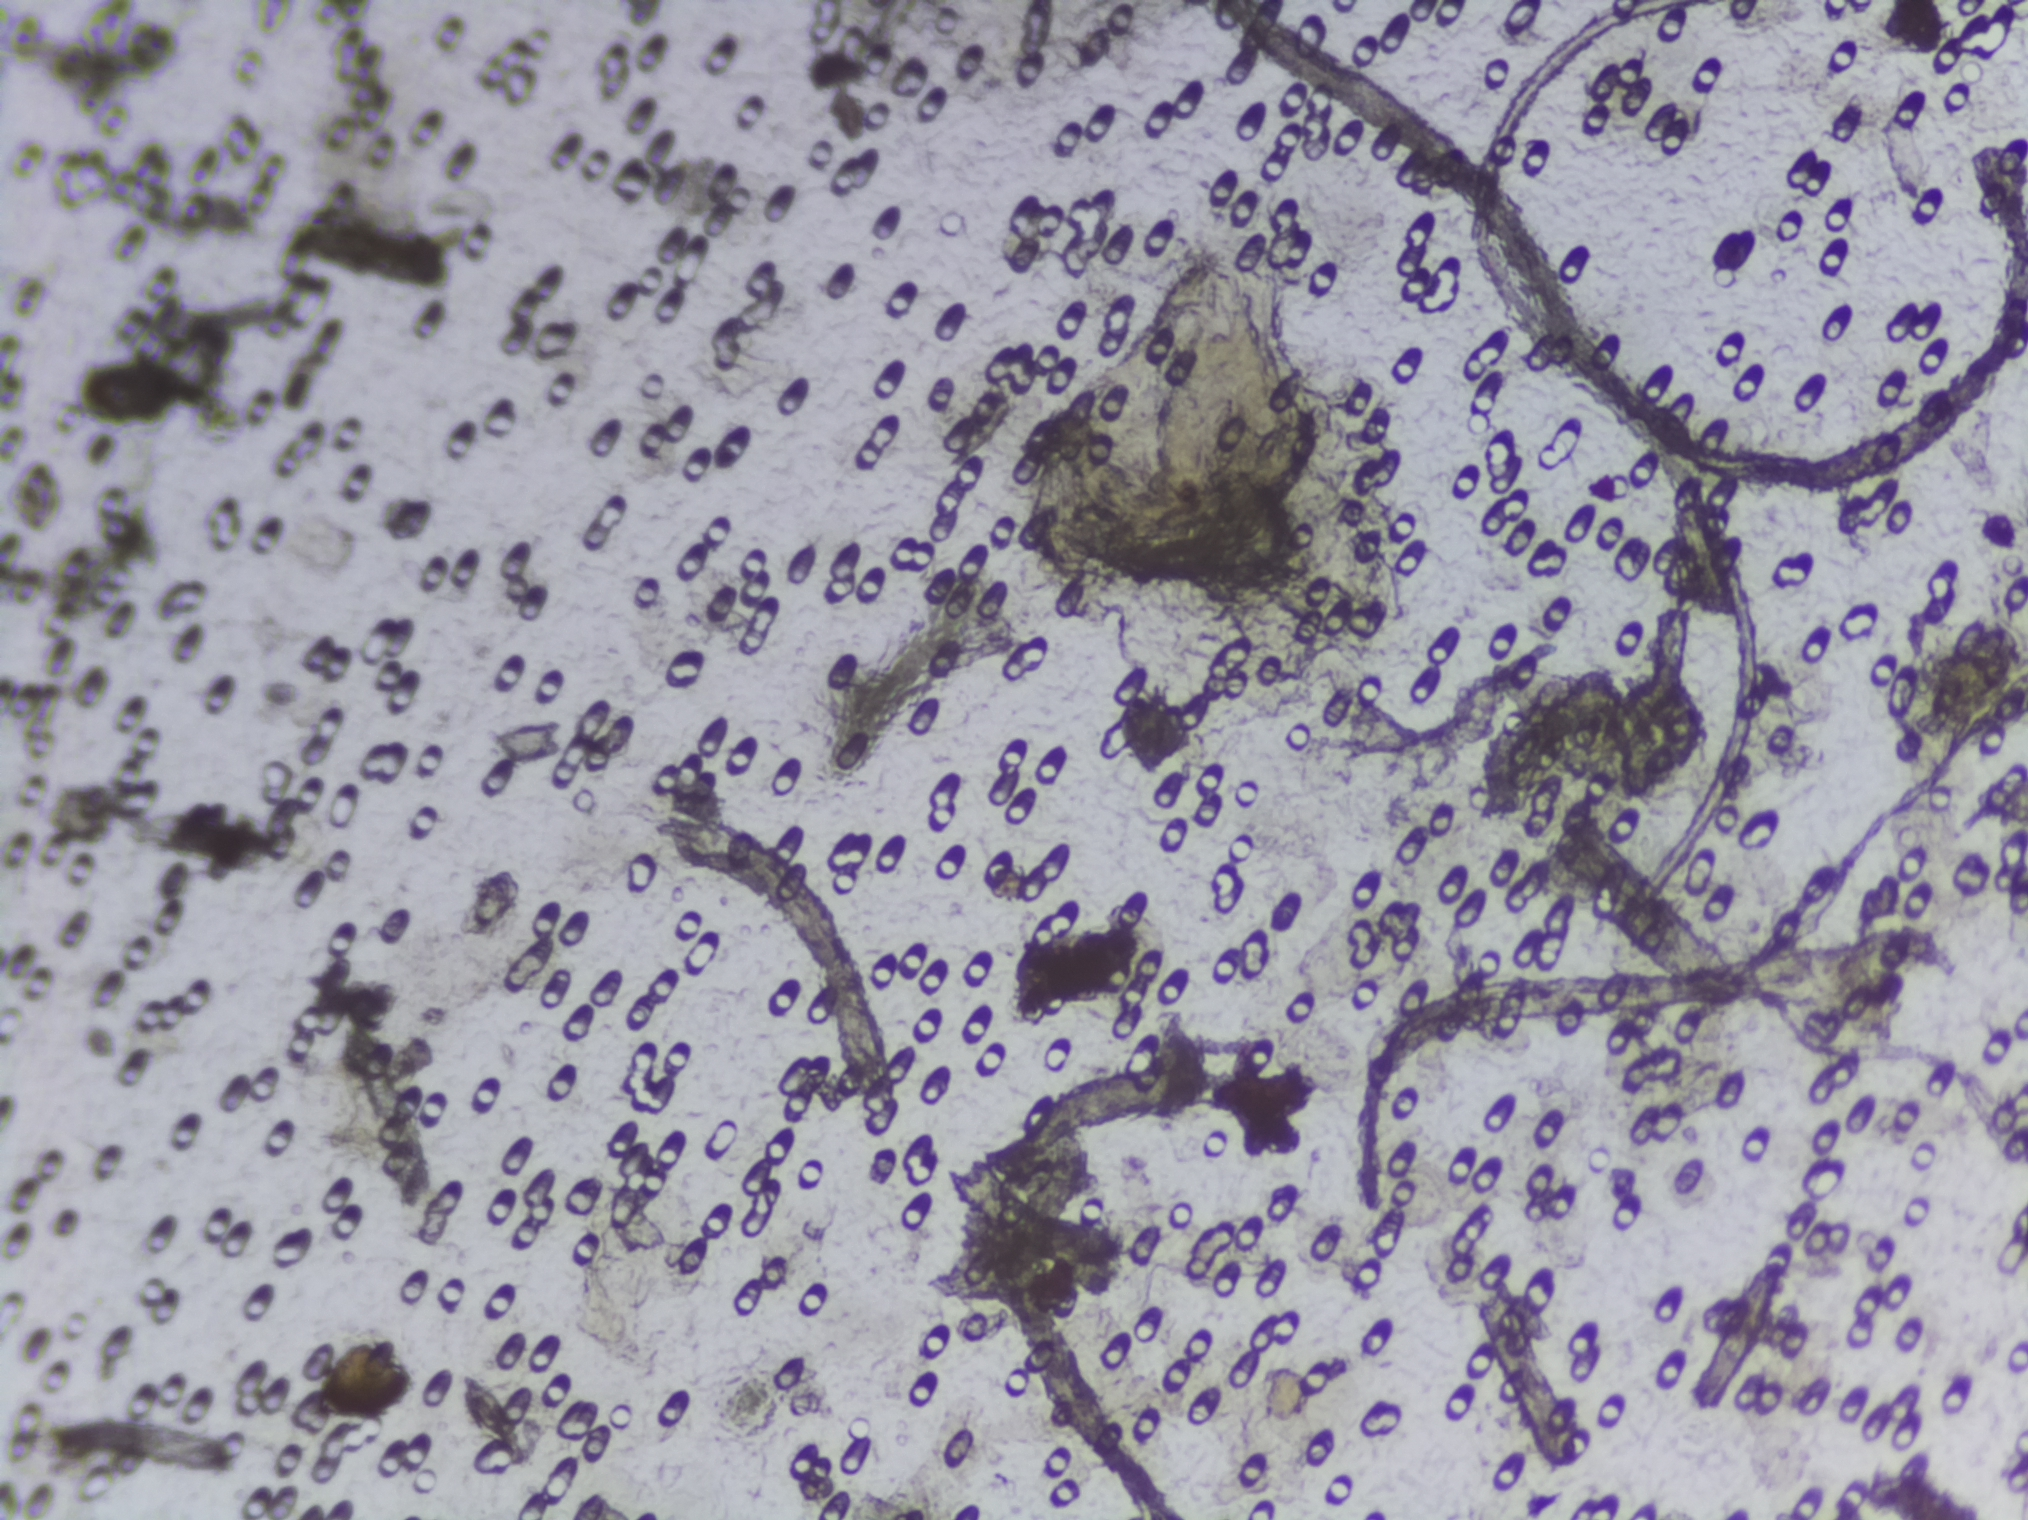
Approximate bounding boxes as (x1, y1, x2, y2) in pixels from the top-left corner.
Schistosoma eggs: none outlined.
Photograph from an automated digital microscope: urine filter membrane, 4× objective. Field of view: about 1.5 mm wide and 1.1 mm high.